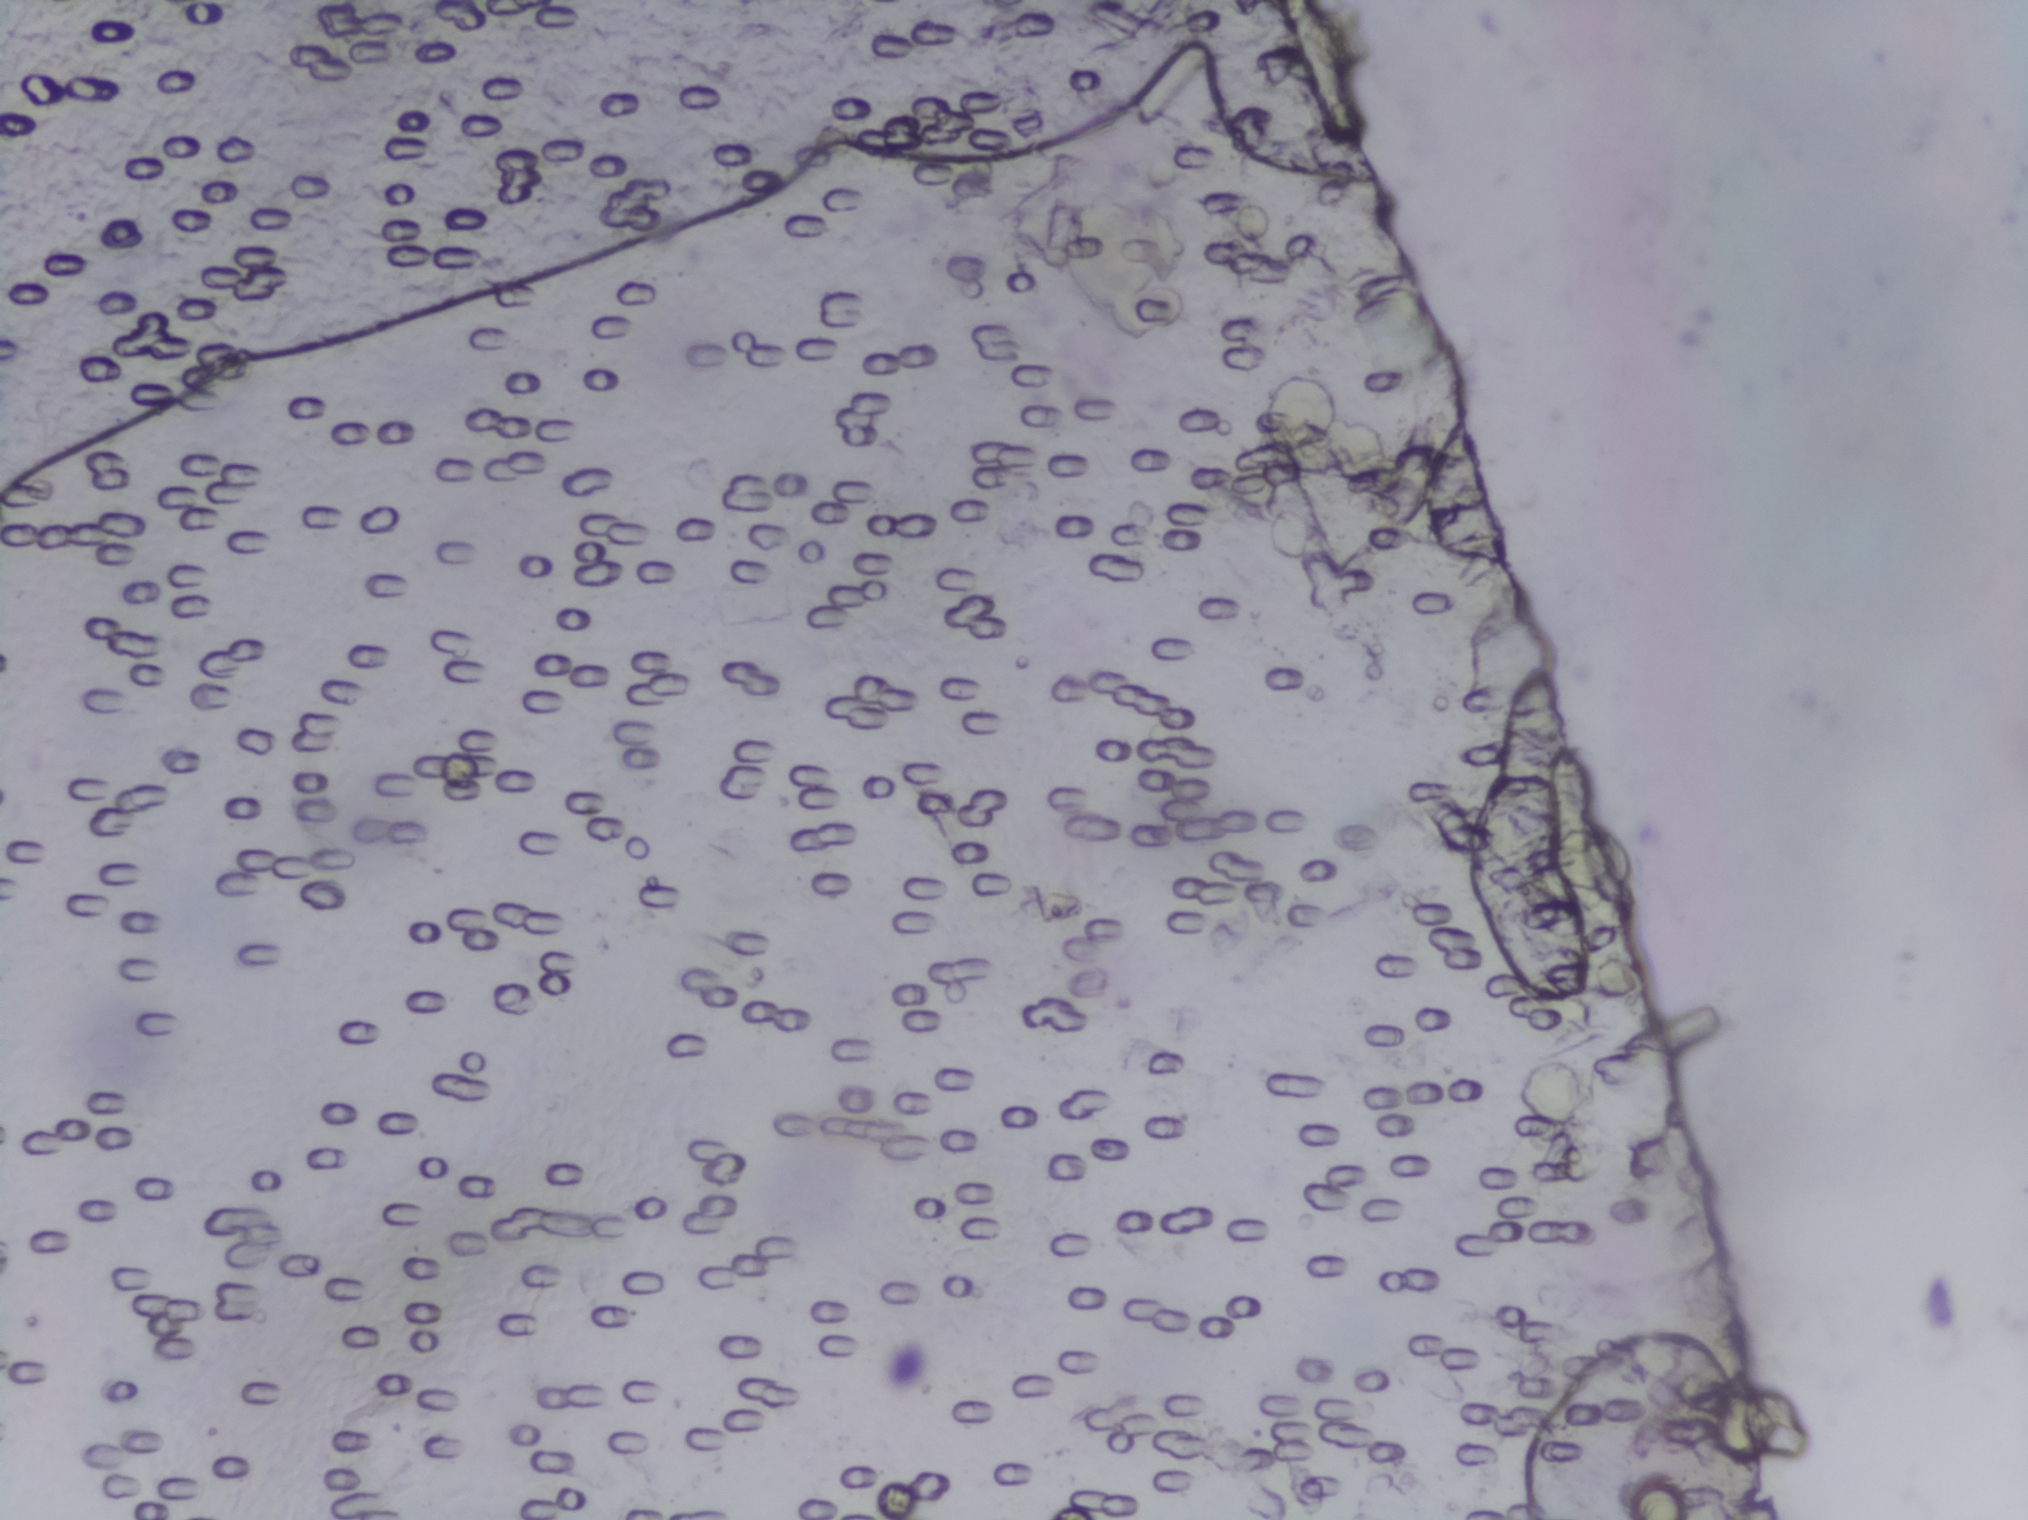
Photomicrograph of a urine filtration membrane, 4× objective.
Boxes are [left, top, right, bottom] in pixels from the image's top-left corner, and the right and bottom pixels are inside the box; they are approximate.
Schistosoma eggs: none outlined.